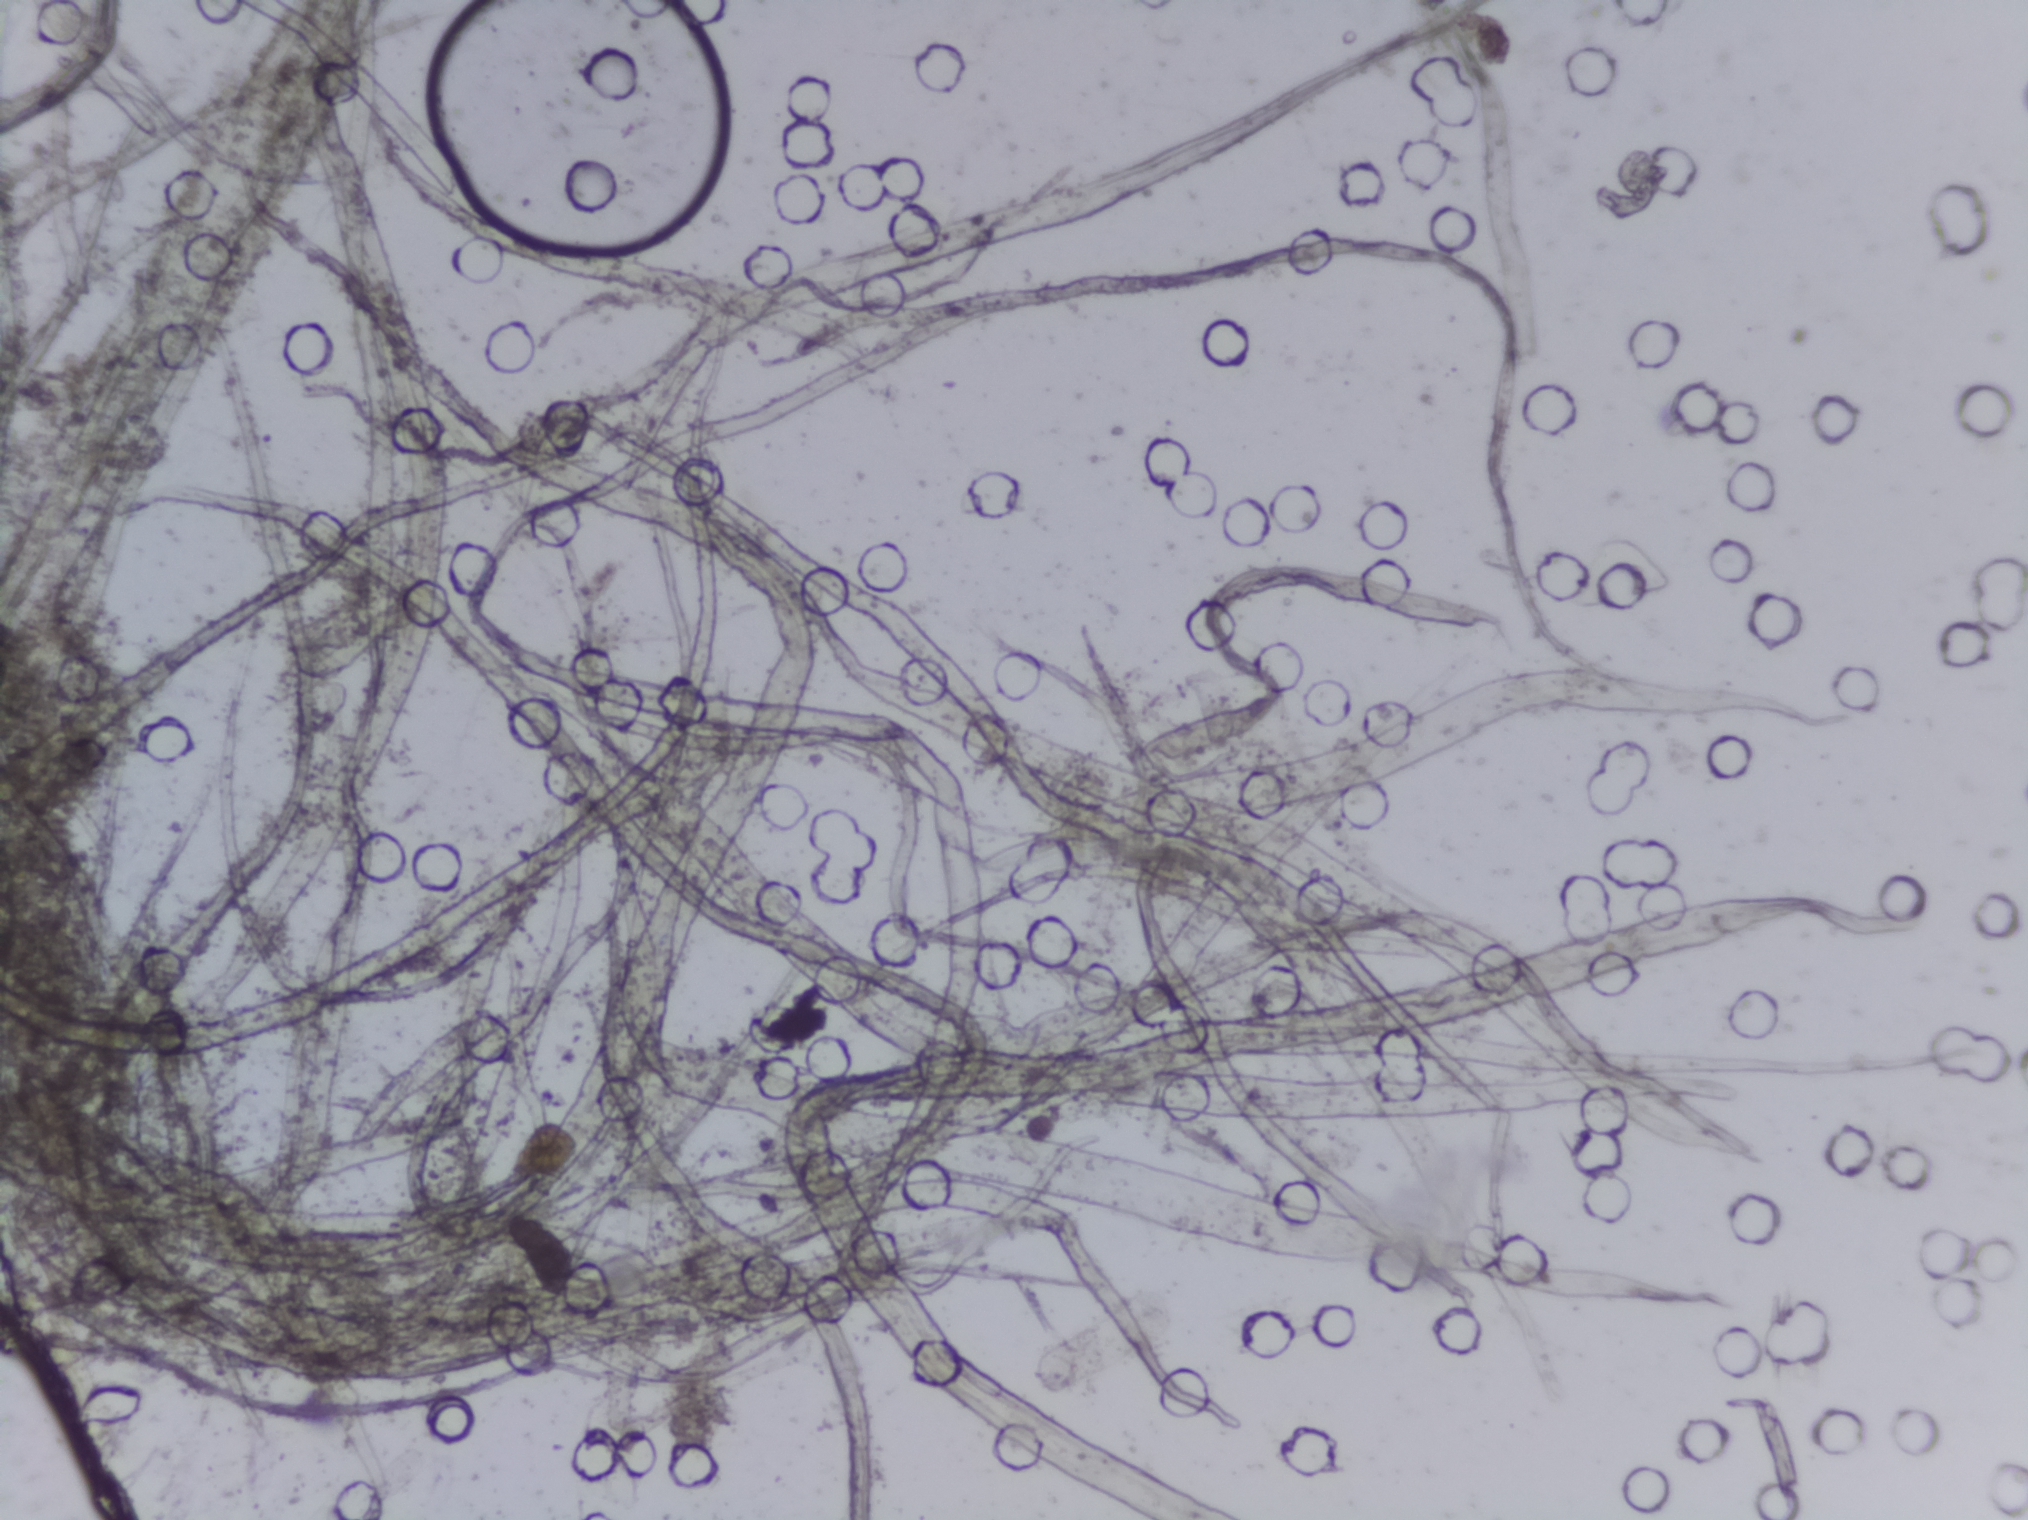
Photomicrograph of a urine filtration membrane, 4× objective.
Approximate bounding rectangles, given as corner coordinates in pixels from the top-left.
No Schistosoma egg is outlined in this image's expert annotation.